One field of view of a urine filter membrane, 4× objective, 2028 × 1520 pixels.
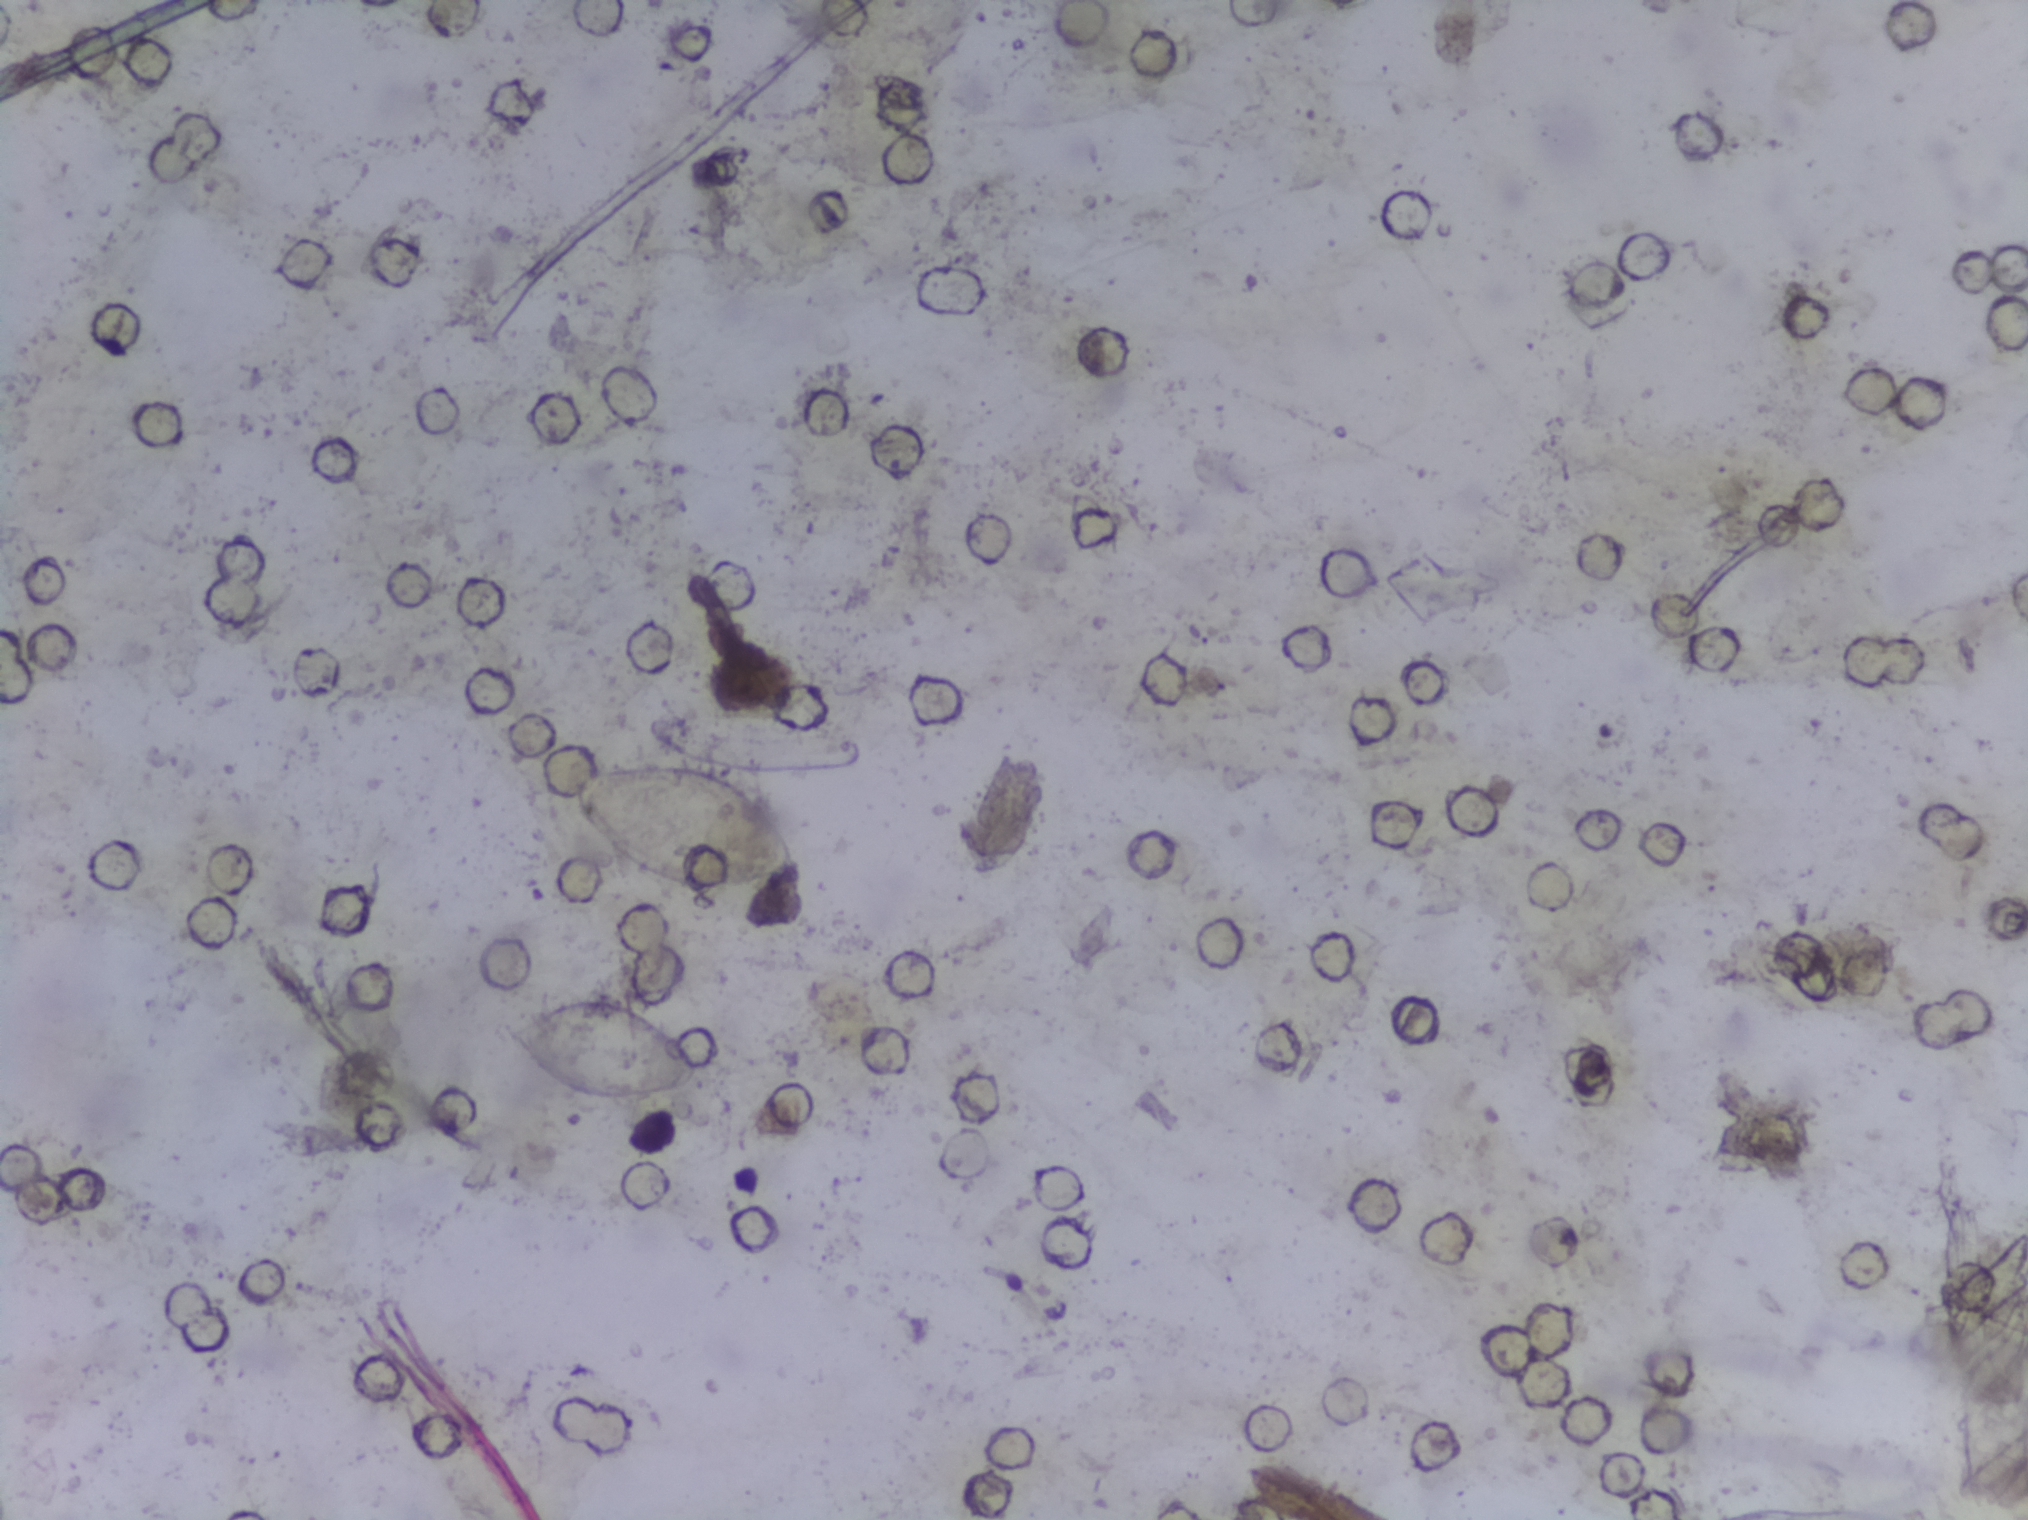
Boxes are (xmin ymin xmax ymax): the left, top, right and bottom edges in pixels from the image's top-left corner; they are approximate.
Schistosoma eggs are outlined in the expert annotation at (xmin=501 ymin=992 xmax=698 ymax=1104) and (xmin=565 ymin=761 xmax=805 ymax=898). The marked pixels themselves, not the boxes around them, cover about 1.2% of the image. An outlined area can hold more than one egg.